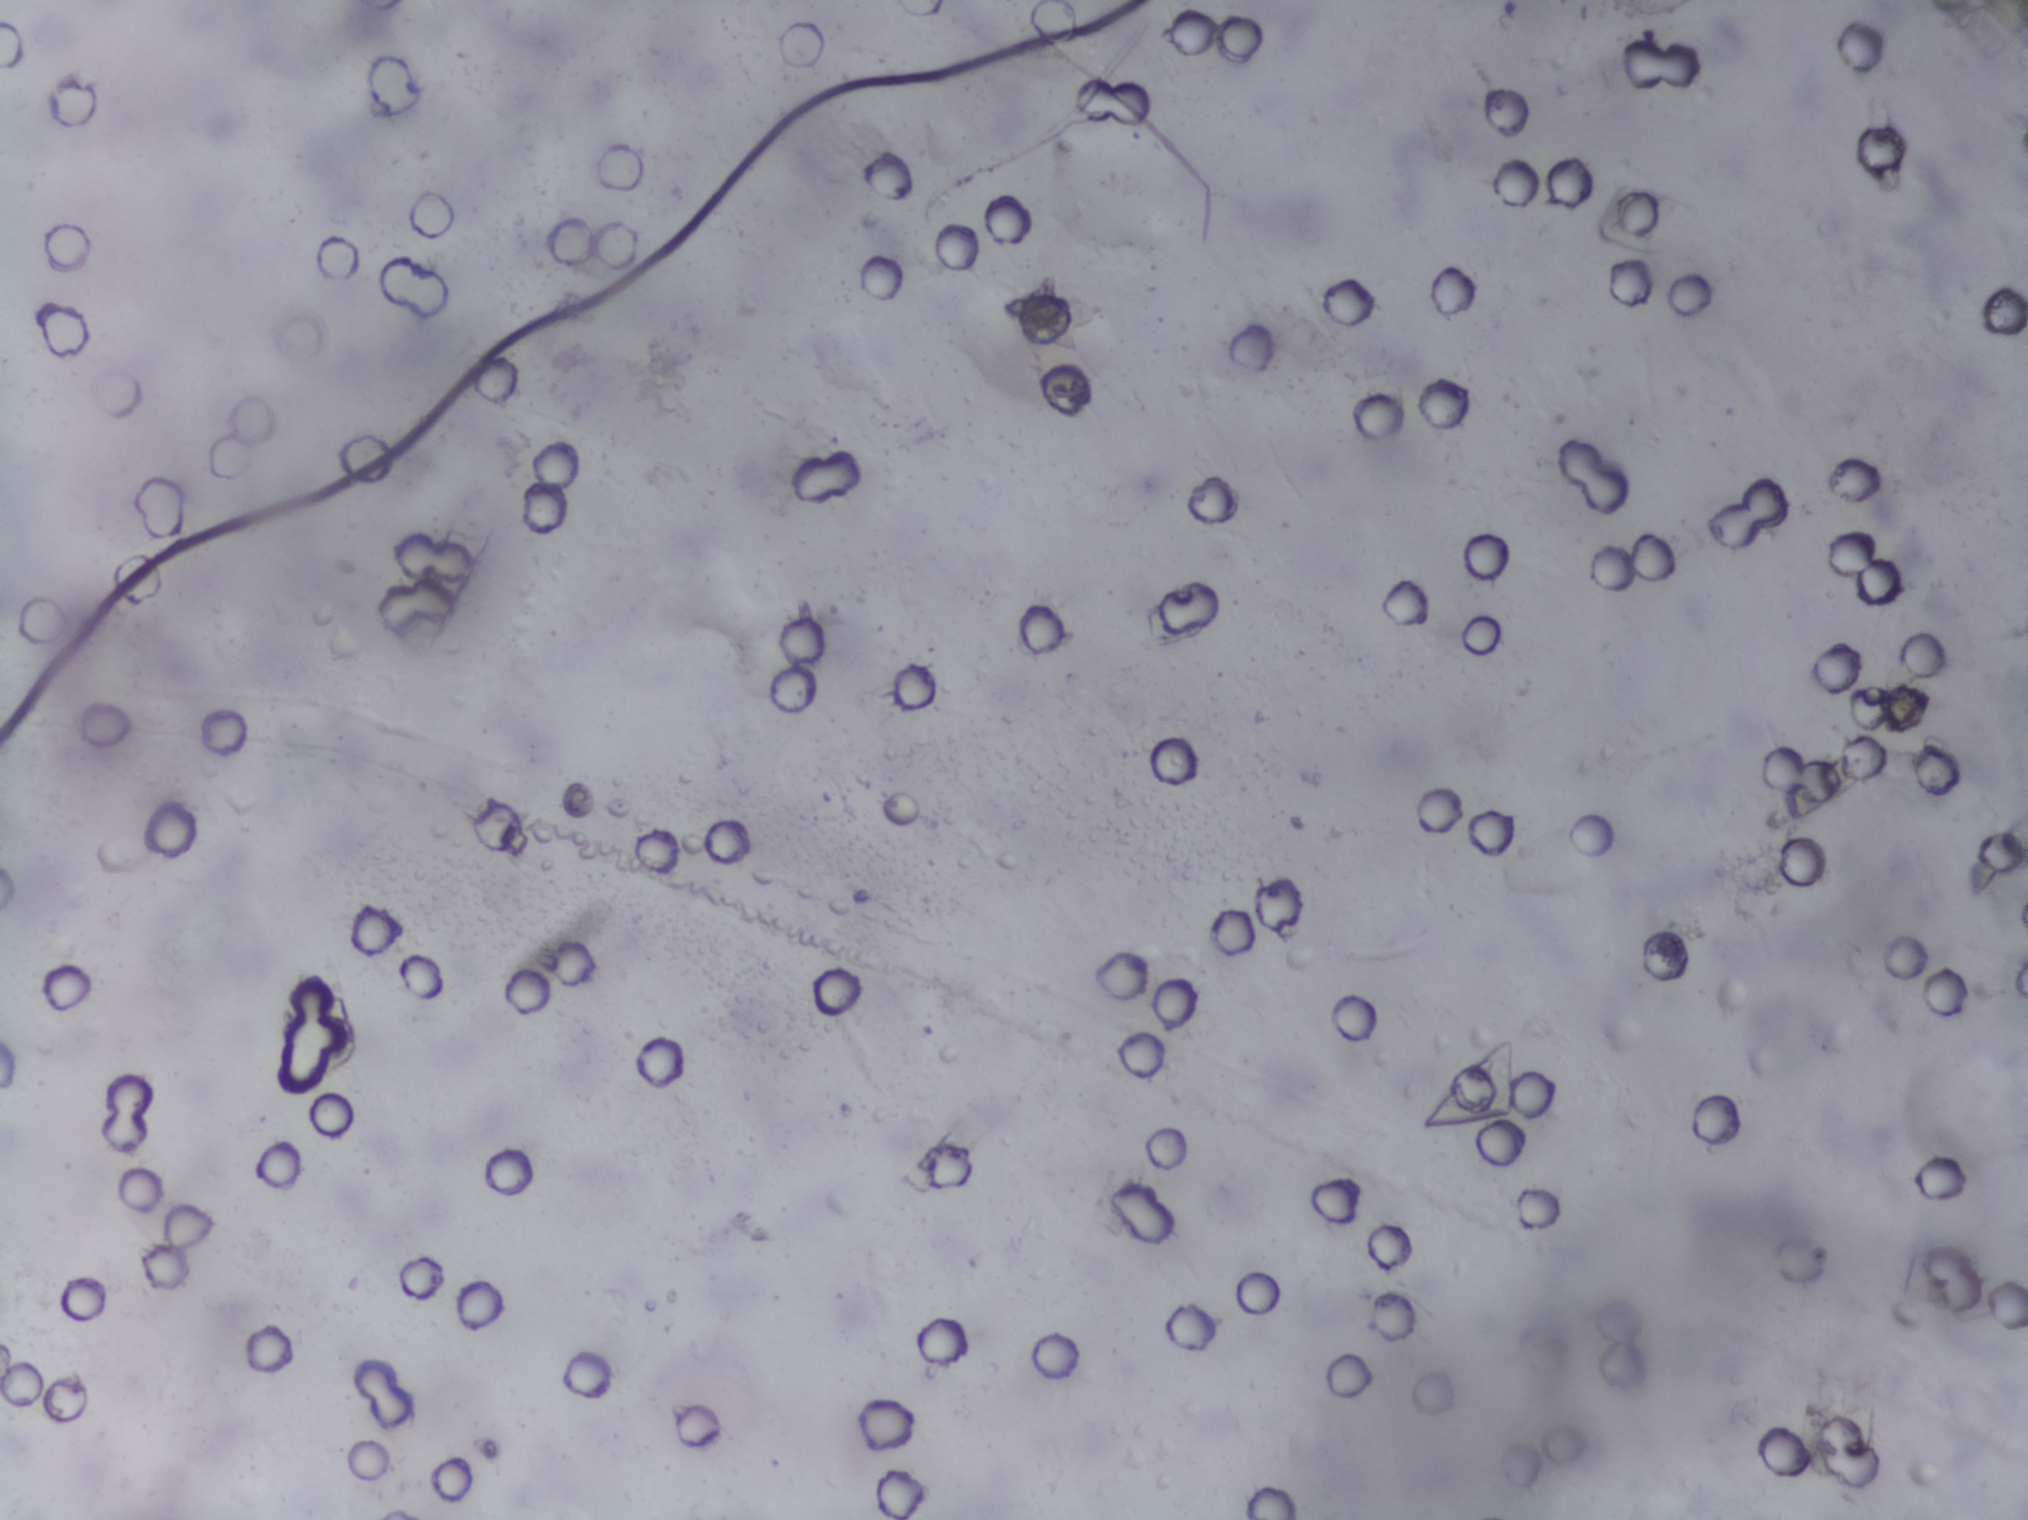
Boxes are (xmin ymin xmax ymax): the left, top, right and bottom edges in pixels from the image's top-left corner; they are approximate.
Schistosoma eggs: none outlined.
Urine filter membrane photographed through a 4× microscope objective. Field of view: about 1.5 mm wide and 1.1 mm high.